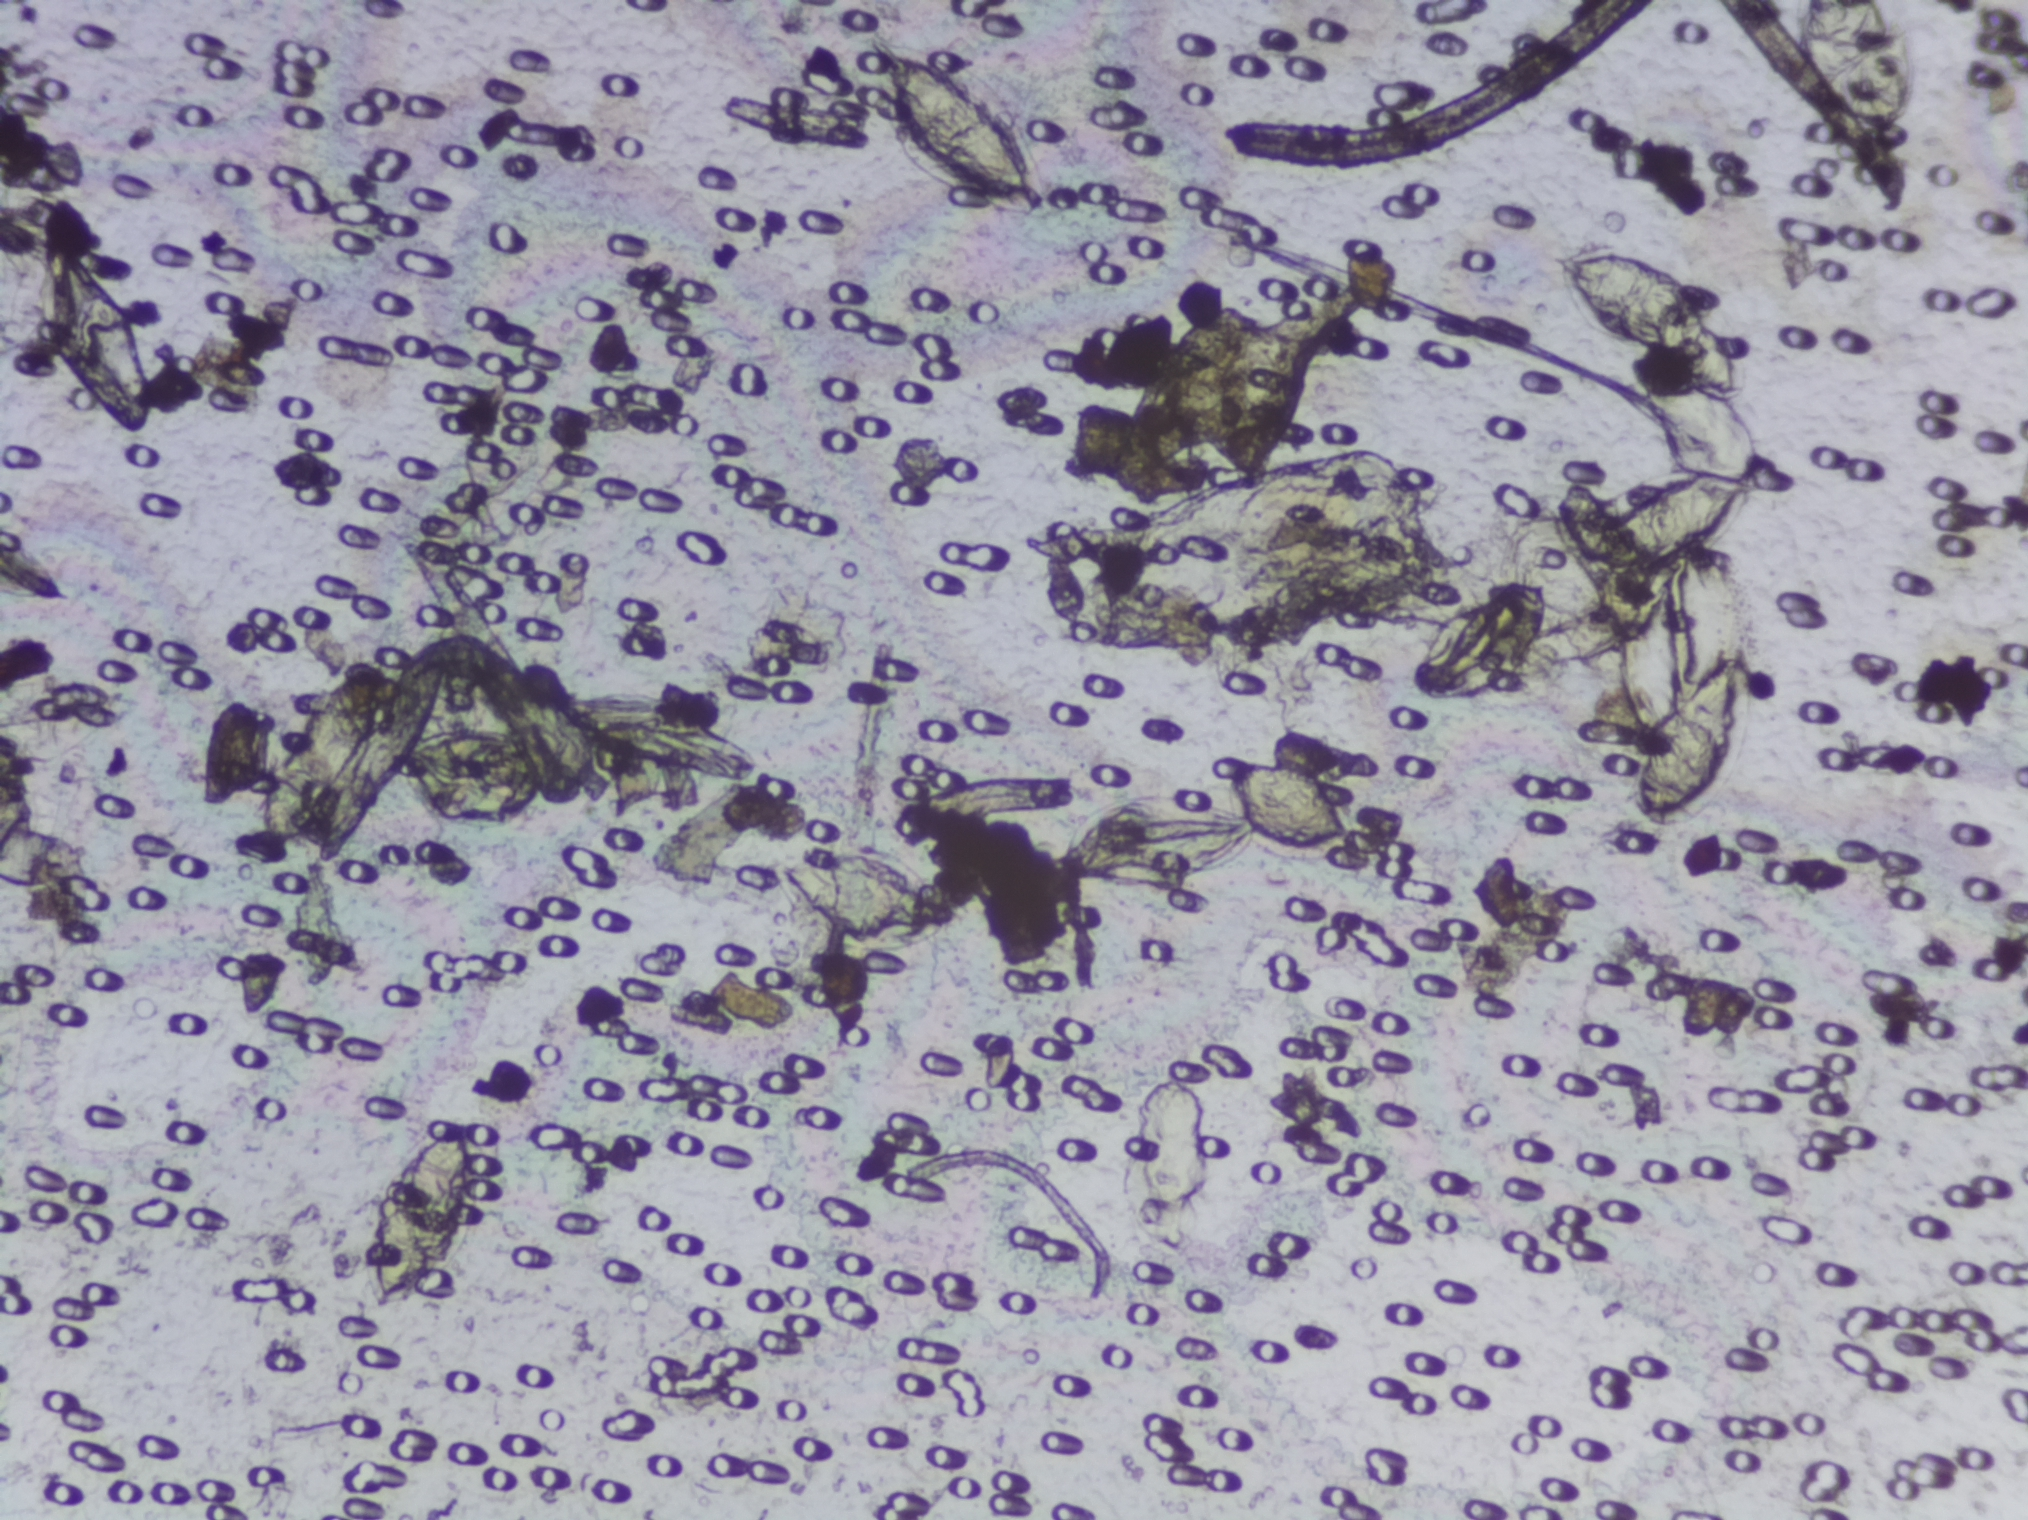
Photograph from an automated digital microscope: urine filter membrane, 4× objective.
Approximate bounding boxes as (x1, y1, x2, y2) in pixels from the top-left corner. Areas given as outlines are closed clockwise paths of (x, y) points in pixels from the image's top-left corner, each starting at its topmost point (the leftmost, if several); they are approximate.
Findings: eight areas outlined as Schistosoma eggs. Locations: box (34, 212, 170, 435); box (347, 1108, 505, 1331); box (745, 837, 970, 962); box (847, 41, 1053, 207); box (1051, 756, 1377, 901); box (1405, 573, 1562, 728); outline (1594, 225), (1657, 229), (1706, 272), (1721, 310), (1743, 325), (1759, 354), (1749, 409), (1775, 426), (1788, 445), (1786, 477), (1775, 495), (1762, 500), (1759, 513), (1756, 504), (1750, 507), (1734, 531), (1685, 569), (1700, 647), (1718, 635), (1742, 633), (1762, 653), (1773, 685), (1773, 722), (1757, 745), (1744, 810), (1709, 830), (1669, 838), (1644, 838), (1620, 817), (1618, 769), (1640, 729), (1604, 679), (1604, 646), (1610, 672), (1611, 654), (1644, 618), (1665, 576), (1622, 587), (1600, 561), (1598, 519), (1647, 503), (1691, 475), (1670, 466), (1664, 436), (1643, 403), (1641, 415), (1633, 395), (1642, 402), (1648, 373), (1680, 372), (1664, 361), (1637, 359), (1615, 340), (1567, 334), (1565, 319), (1543, 287), (1538, 253) (eggs clustered together); box (1789, 0, 1911, 118) (reaching the top edge of the frame). A single outlined area may contain several eggs.